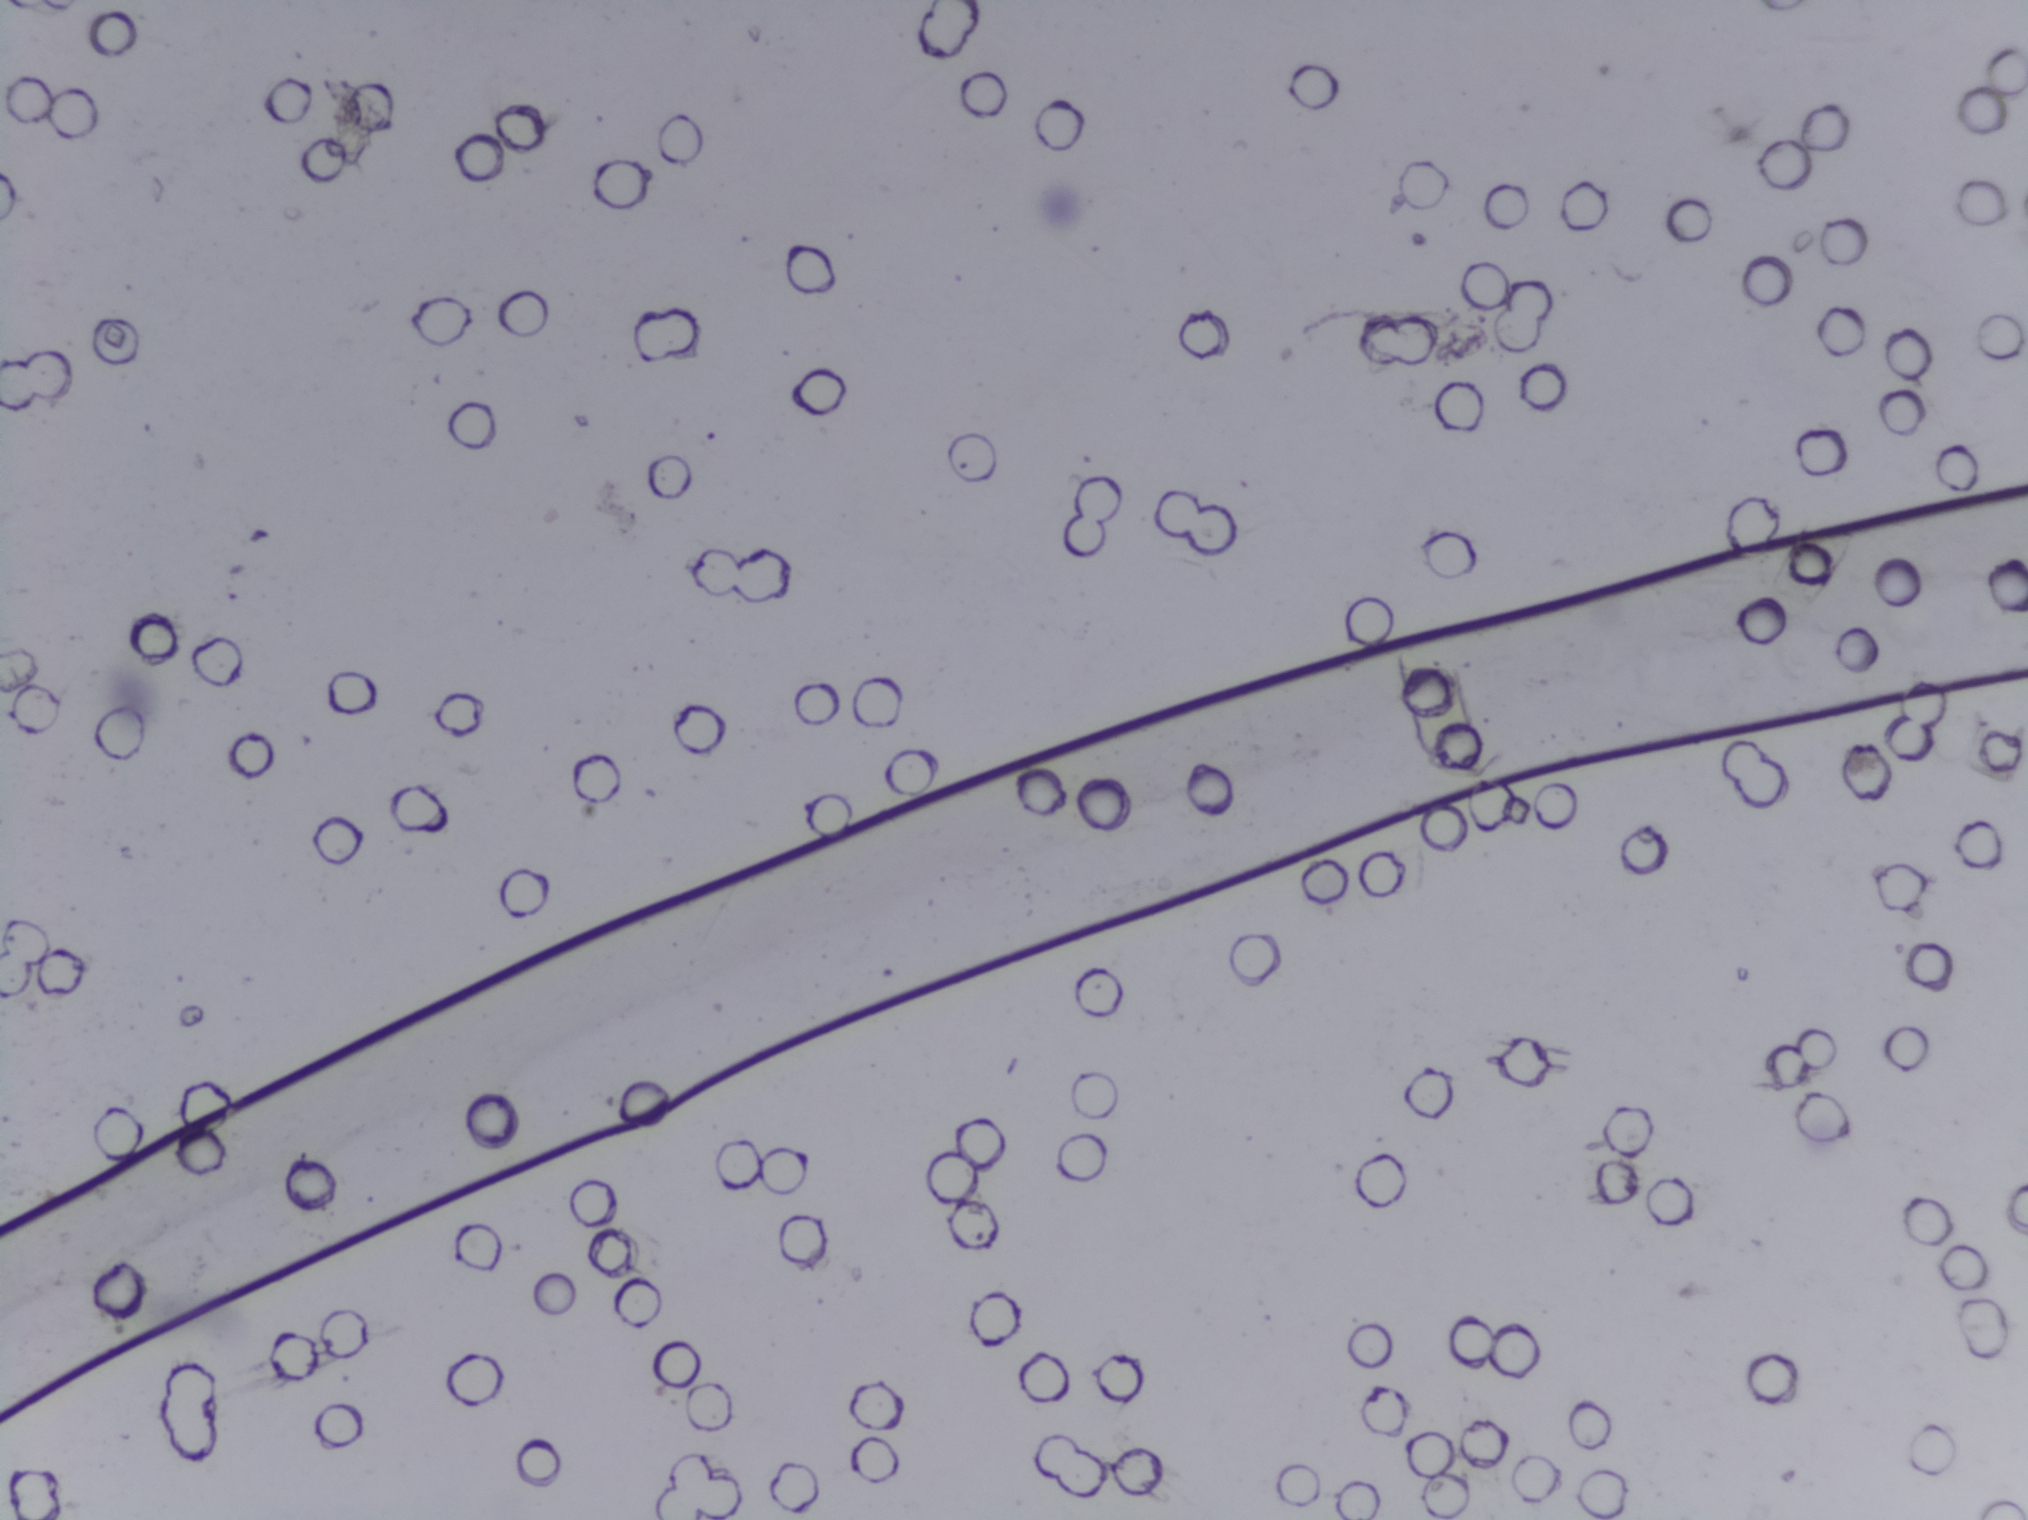
Photomicrograph of a urine filtration membrane, 4× objective.
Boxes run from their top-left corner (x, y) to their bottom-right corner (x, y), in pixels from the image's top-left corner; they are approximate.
No area of this image was outlined as a Schistosoma egg.